Microscope photograph (4× objective) of a membrane that a urine sample was filtered through.
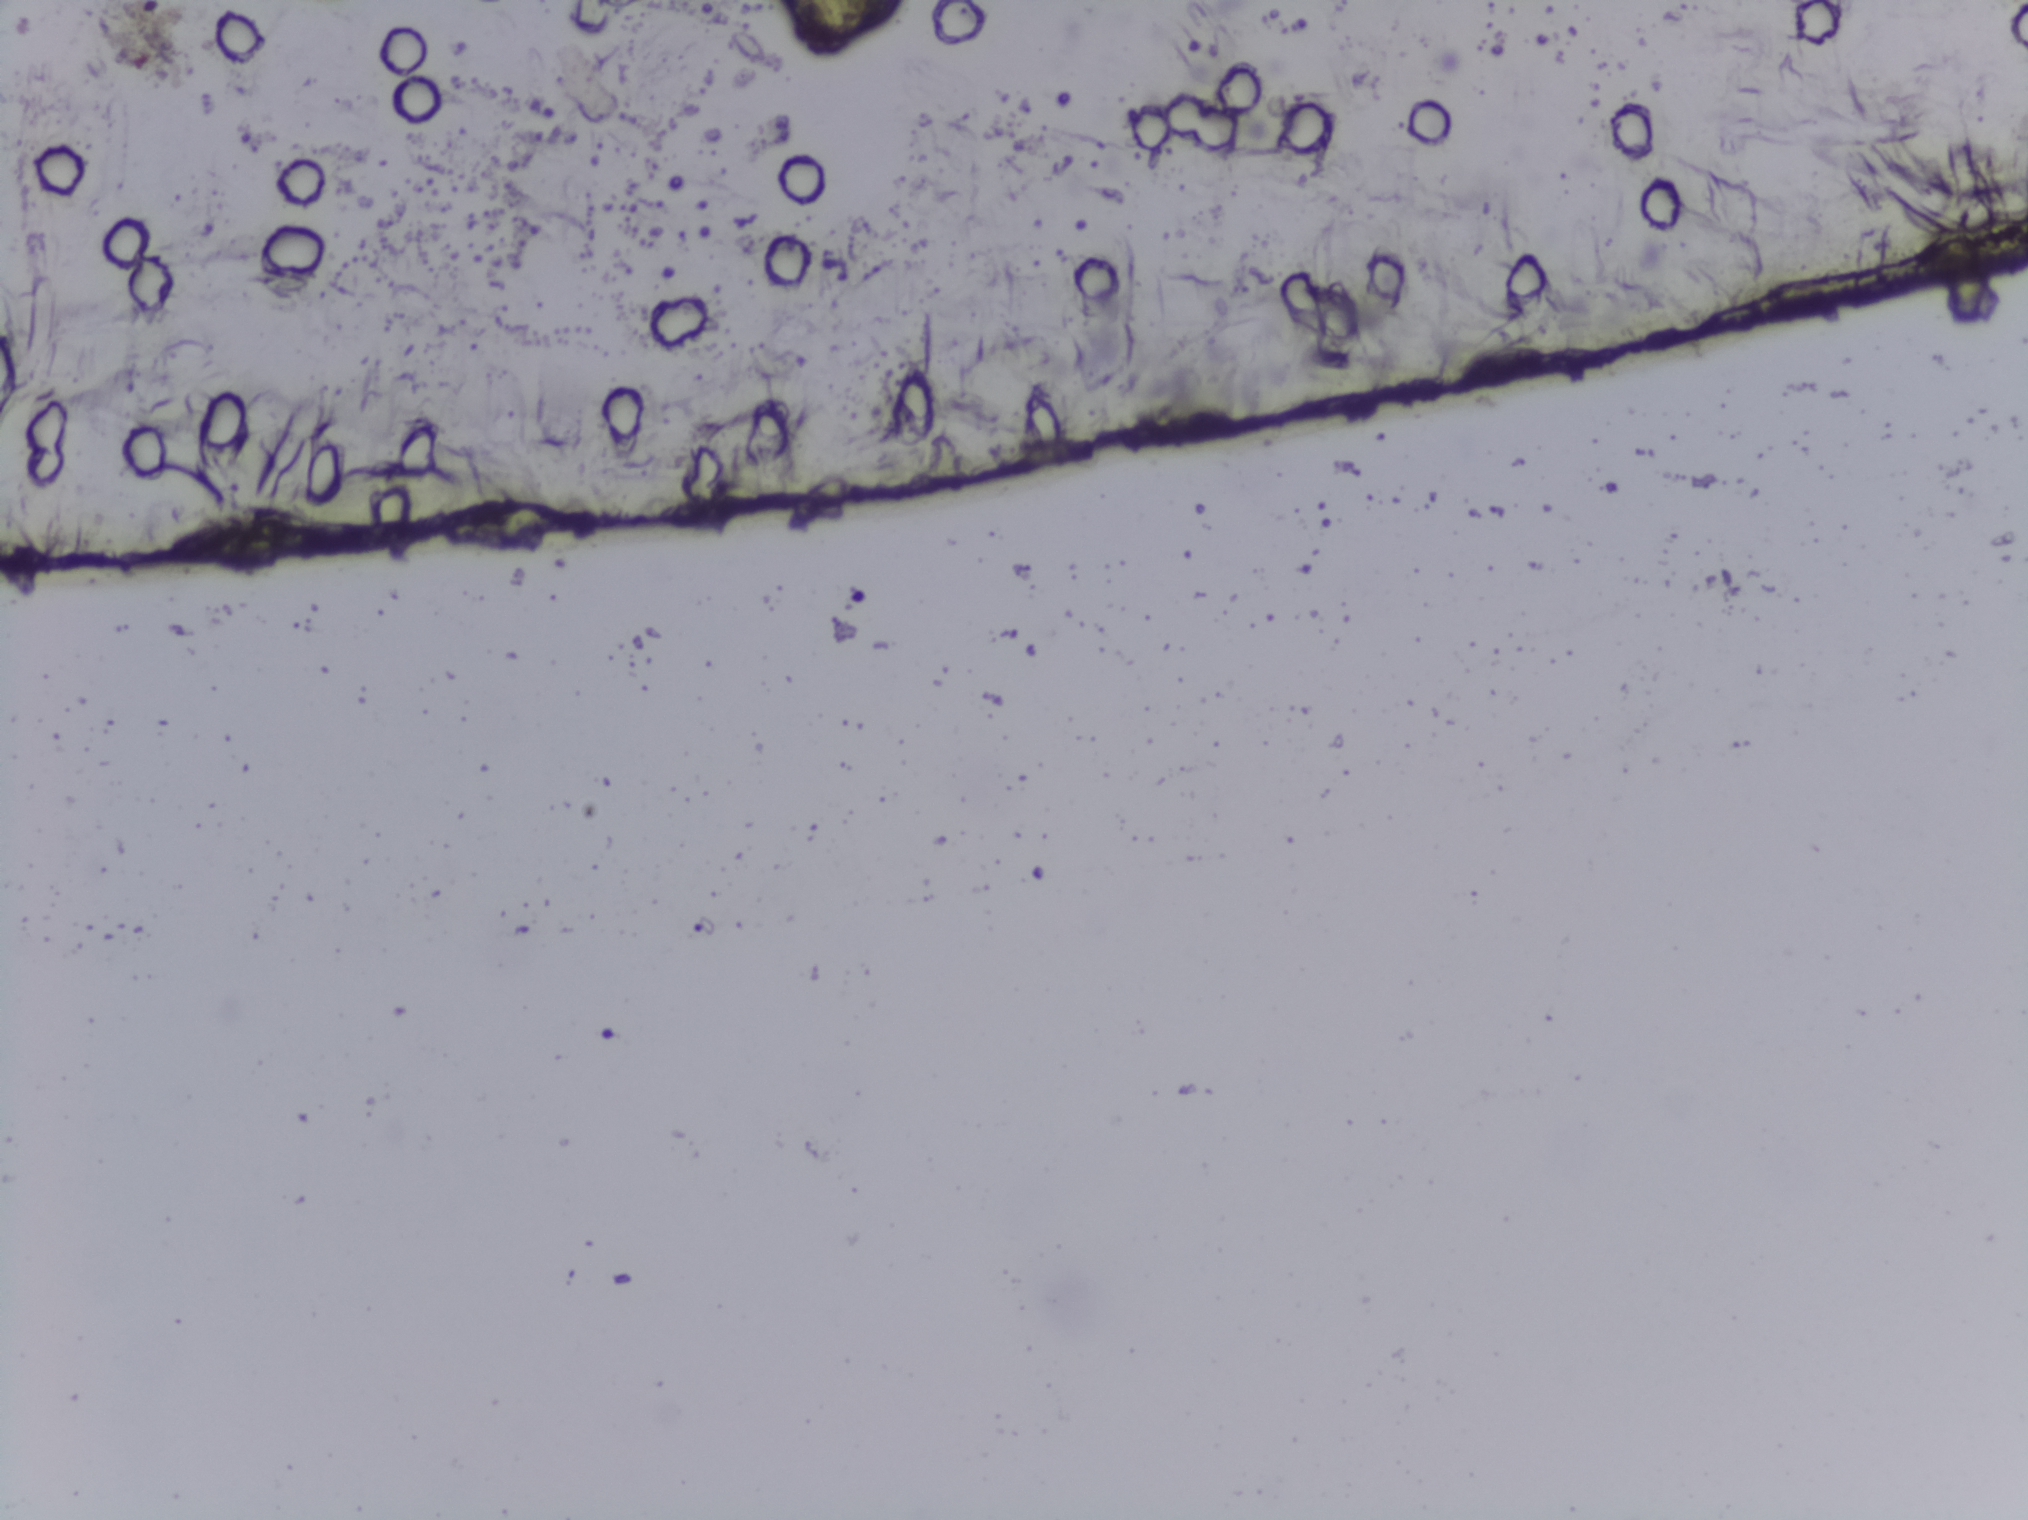
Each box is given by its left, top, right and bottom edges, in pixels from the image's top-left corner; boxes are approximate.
The expert annotation outlines no Schistosoma egg in this image.